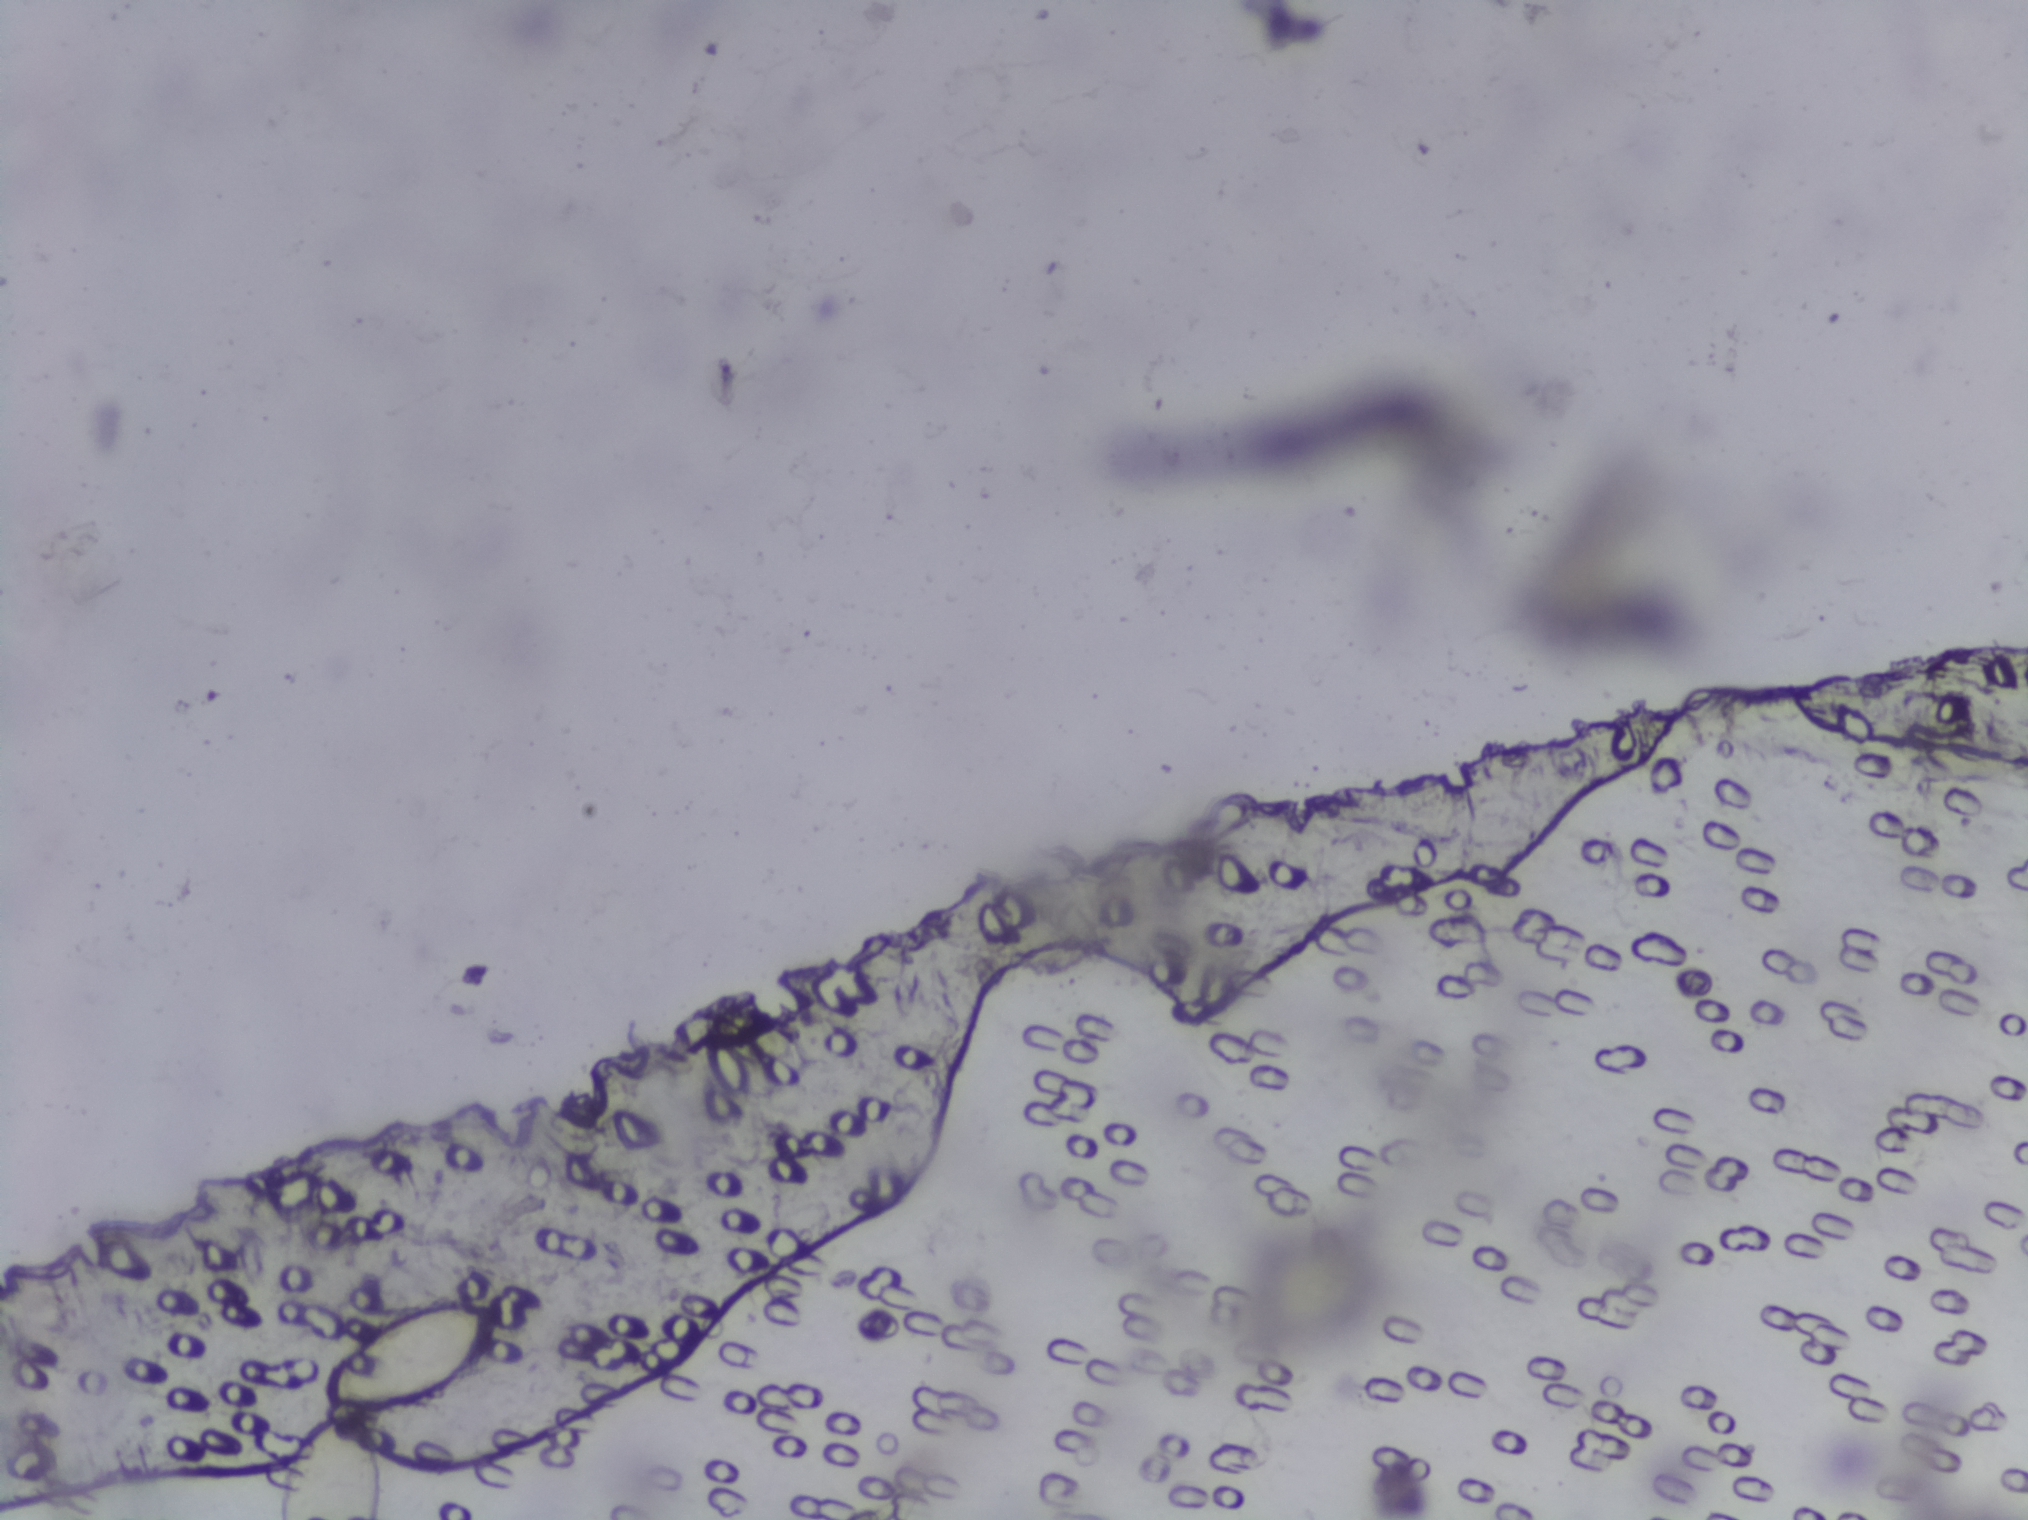
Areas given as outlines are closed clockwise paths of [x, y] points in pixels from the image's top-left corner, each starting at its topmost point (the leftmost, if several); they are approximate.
The expert annotation outlines Schistosoma eggs in one area: outline [464, 1297], [486, 1297], [499, 1309], [499, 1326], [473, 1367], [432, 1400], [360, 1407], [376, 1429], [381, 1517], [277, 1519], [289, 1448], [305, 1427], [348, 1407], [330, 1396], [330, 1374], [391, 1313] (reaching the bottom edge of the frame). A single outlined area may contain several eggs.
Photomicrograph of a urine filtration membrane, 4× objective. The field of view is about 1.5 mm × 1.1 mm.